One field of view of a urine filter membrane, 4× objective, 2028 × 1520 pixels.
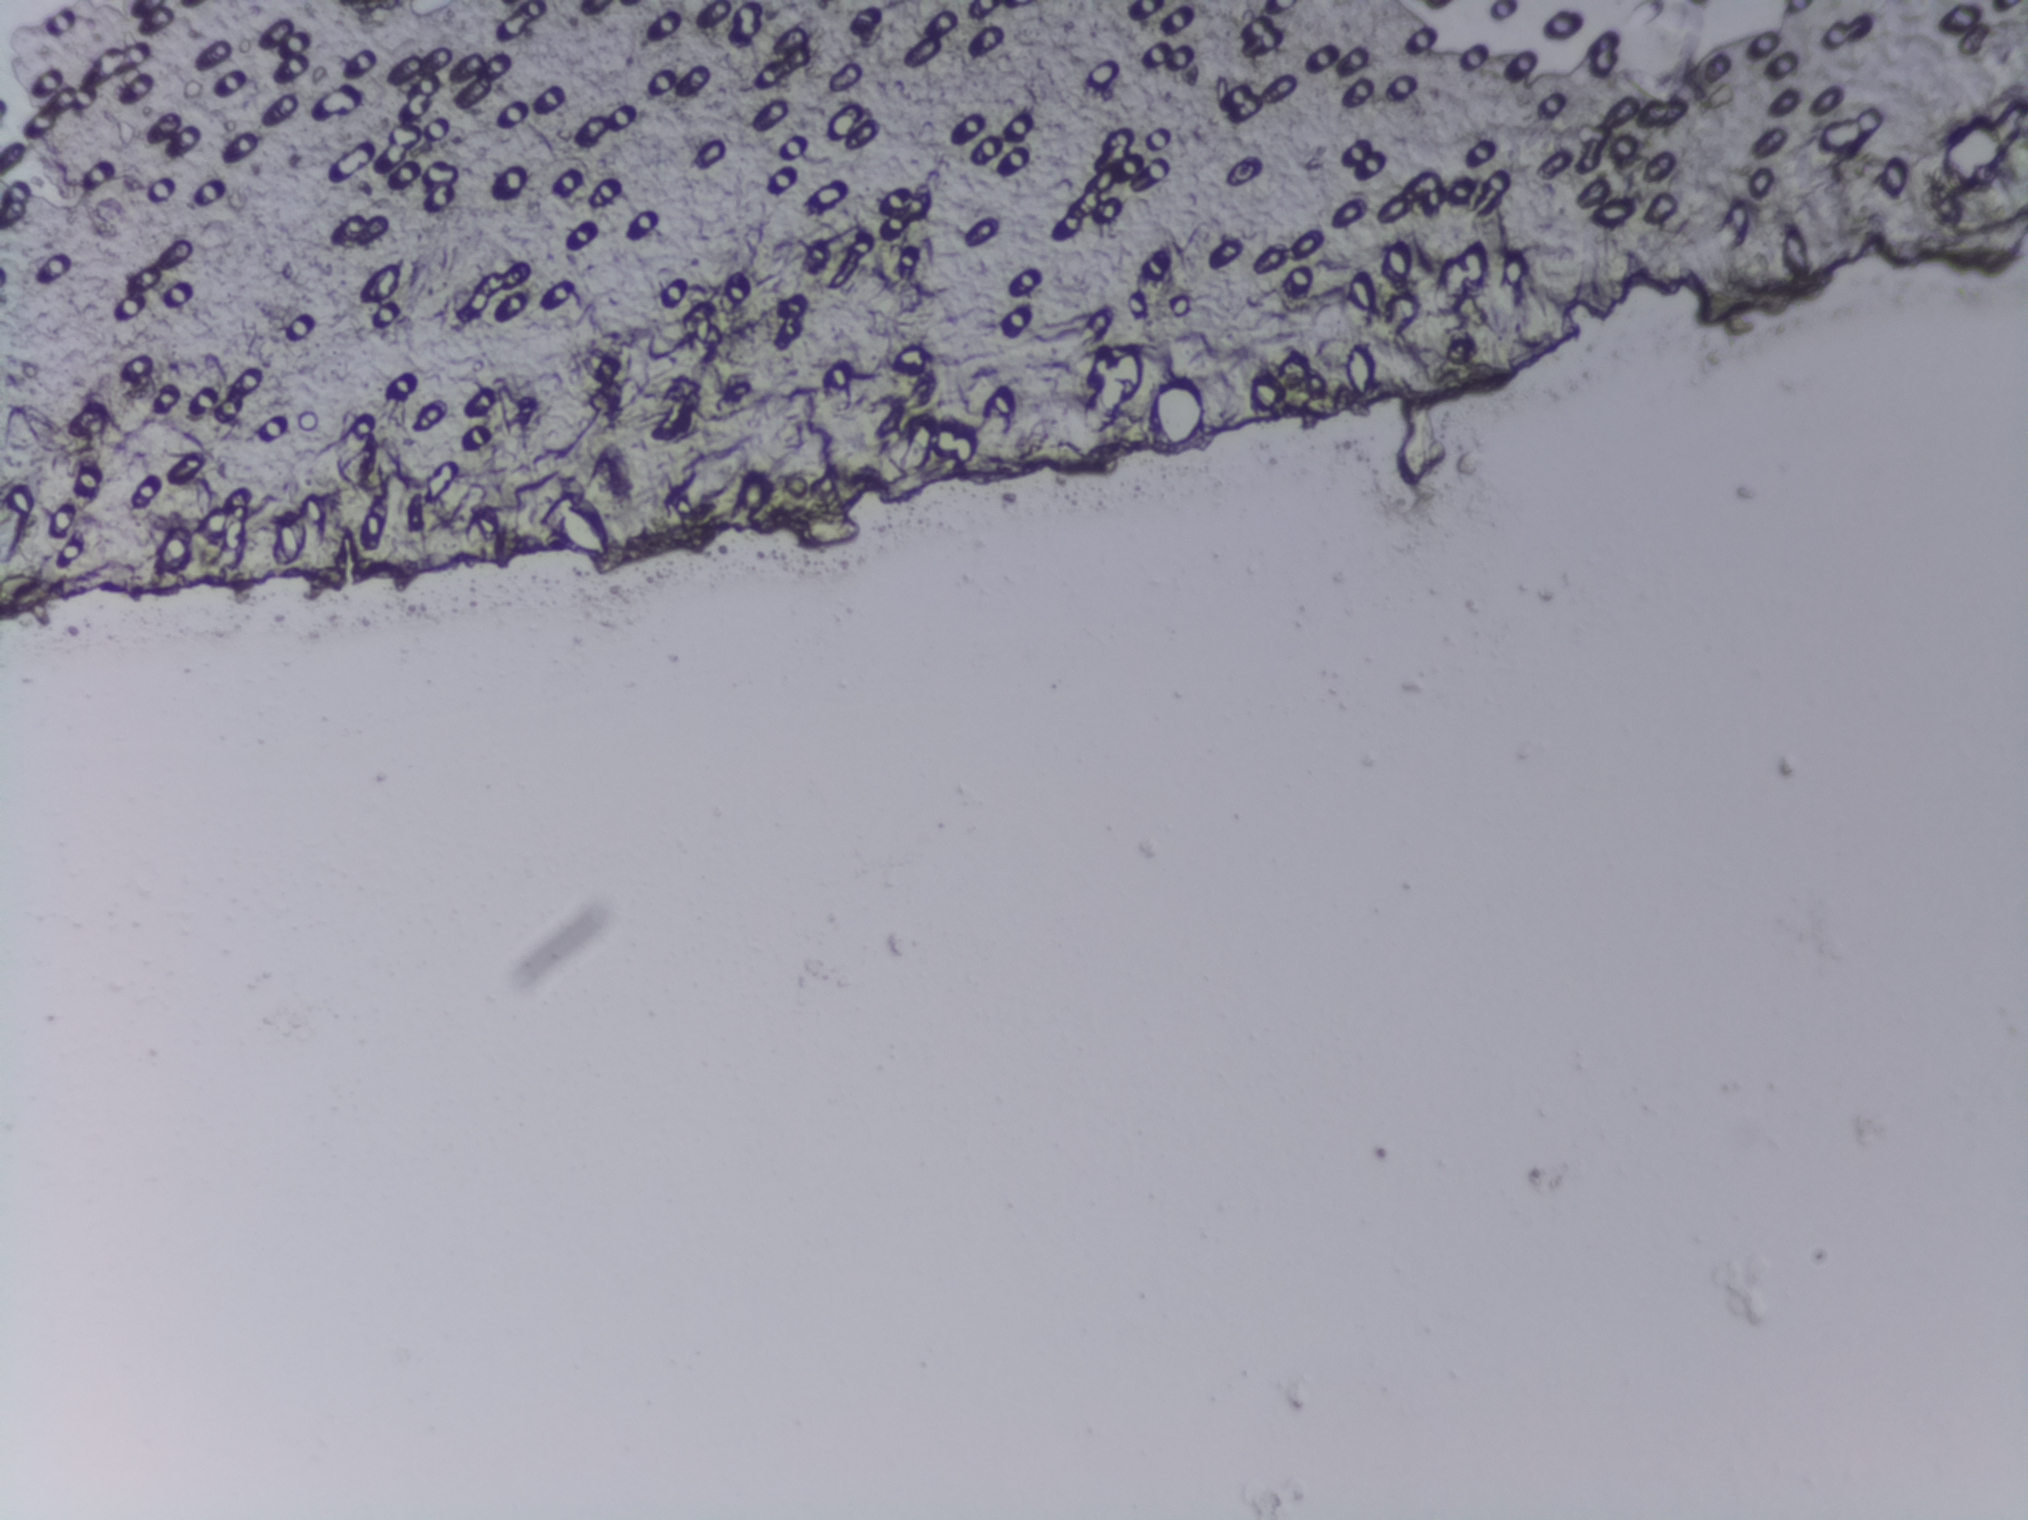
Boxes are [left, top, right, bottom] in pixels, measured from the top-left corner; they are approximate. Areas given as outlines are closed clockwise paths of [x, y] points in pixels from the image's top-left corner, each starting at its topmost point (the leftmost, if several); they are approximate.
No Schistosoma egg is outlined in this image's expert annotation.